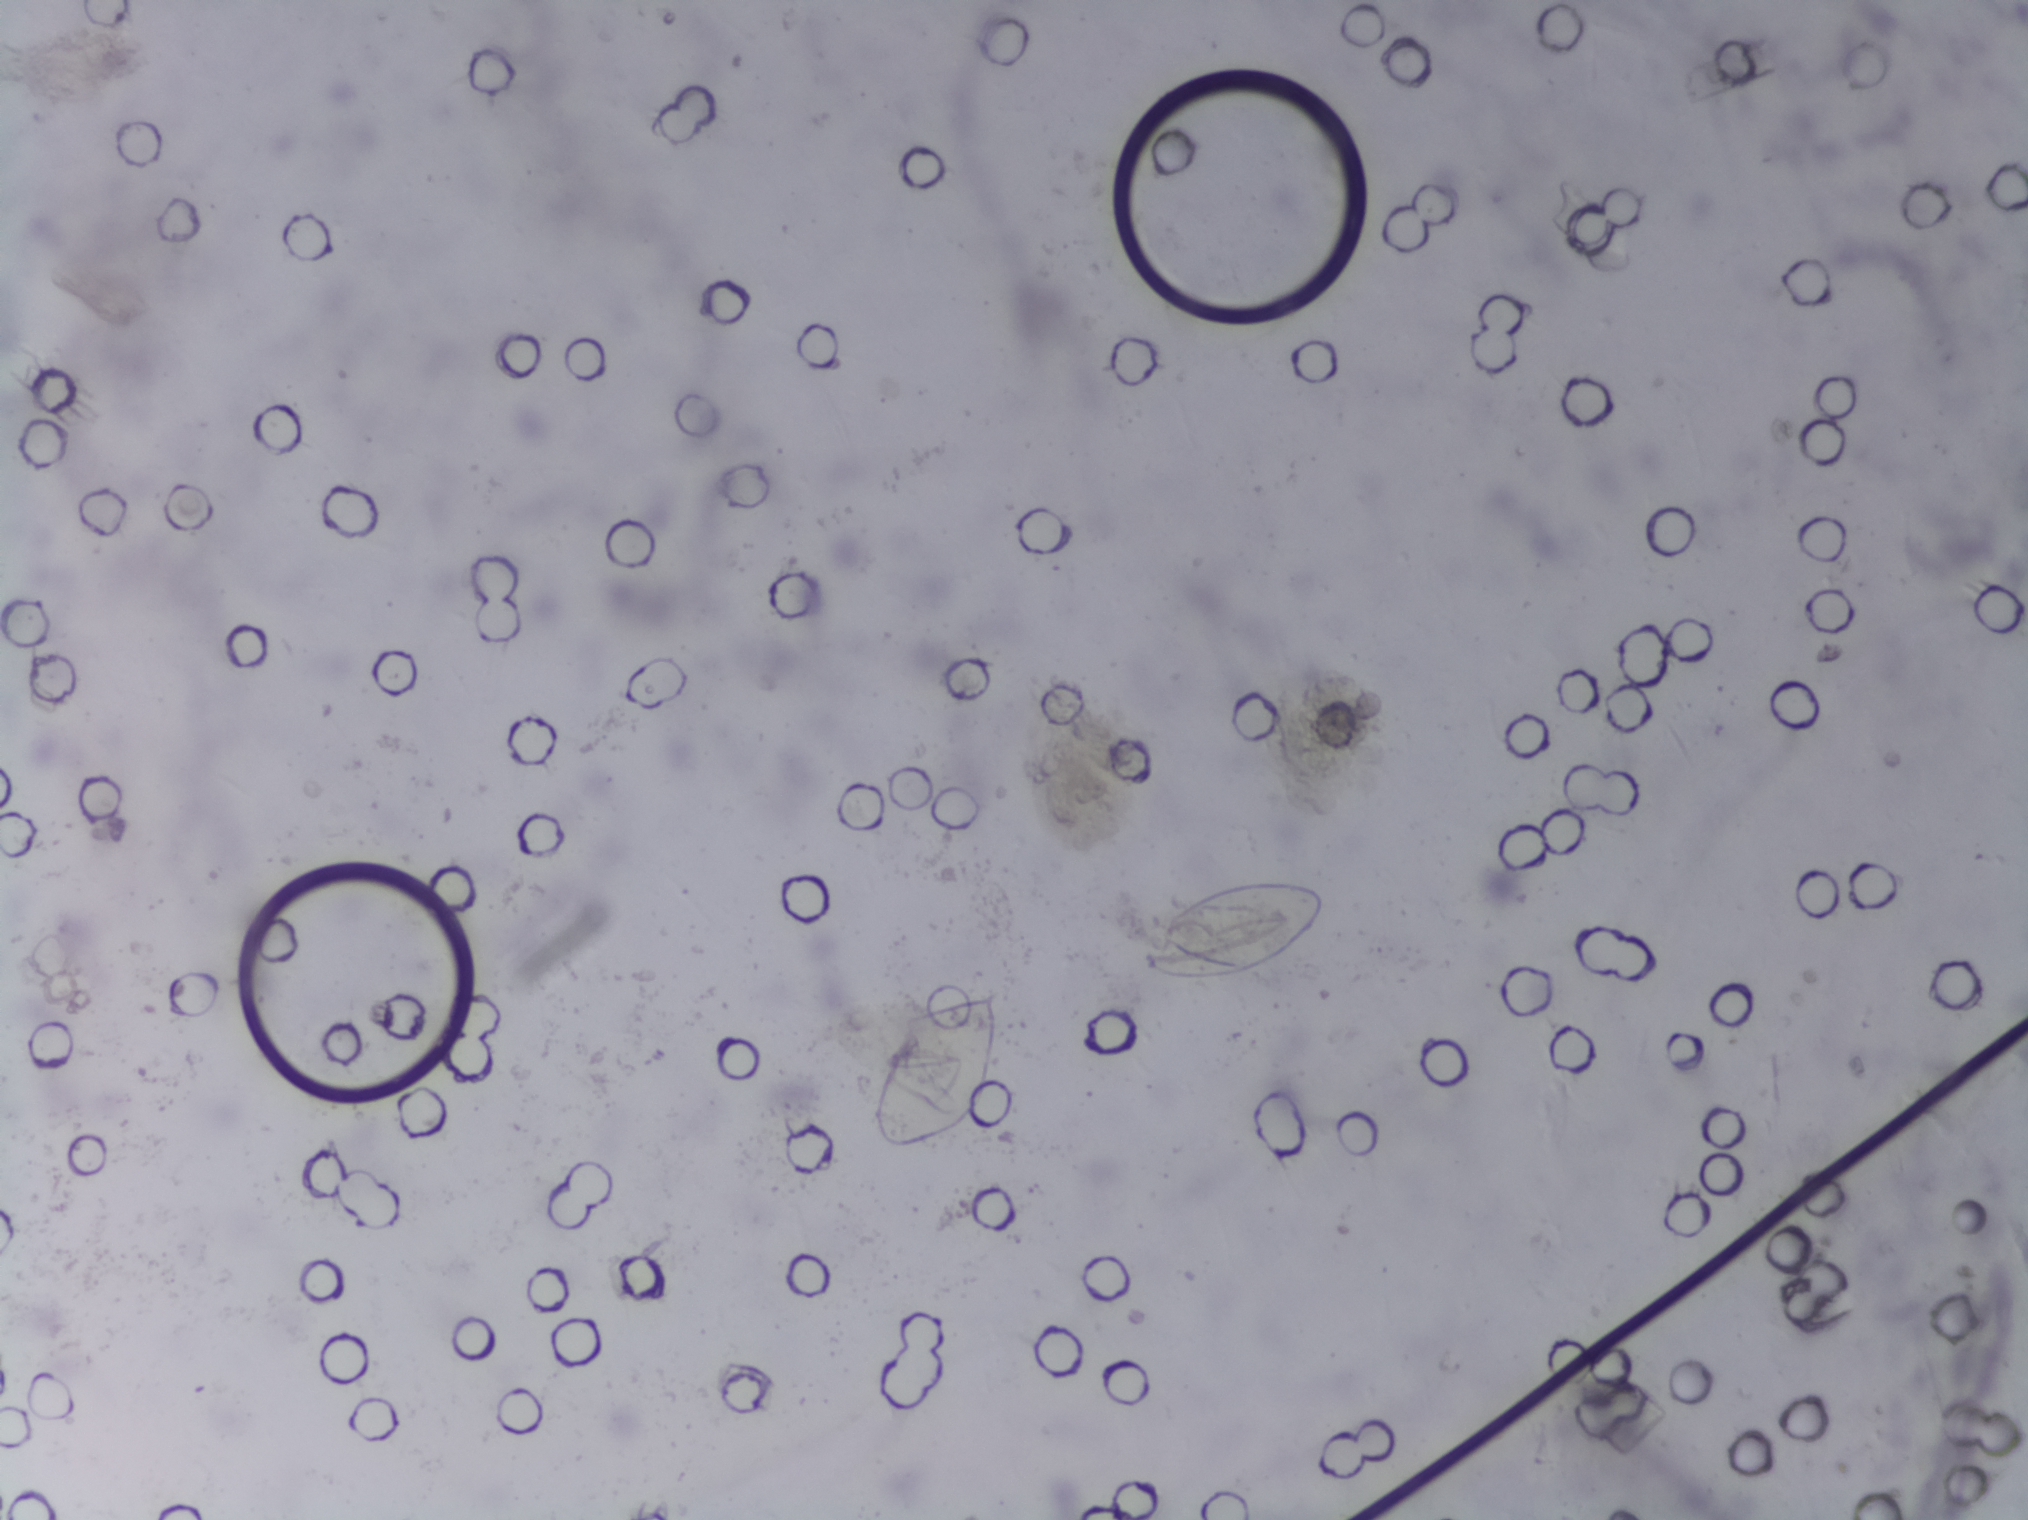
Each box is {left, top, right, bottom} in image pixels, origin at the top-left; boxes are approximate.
Schistosoma eggs are outlined in two areas of this image, listed from left to right: {867, 985, 1006, 1155} and {1133, 879, 1332, 986}. An outlined area can hold more than one egg.
Microscope photograph (4× objective) of a membrane that a urine sample was filtered through.